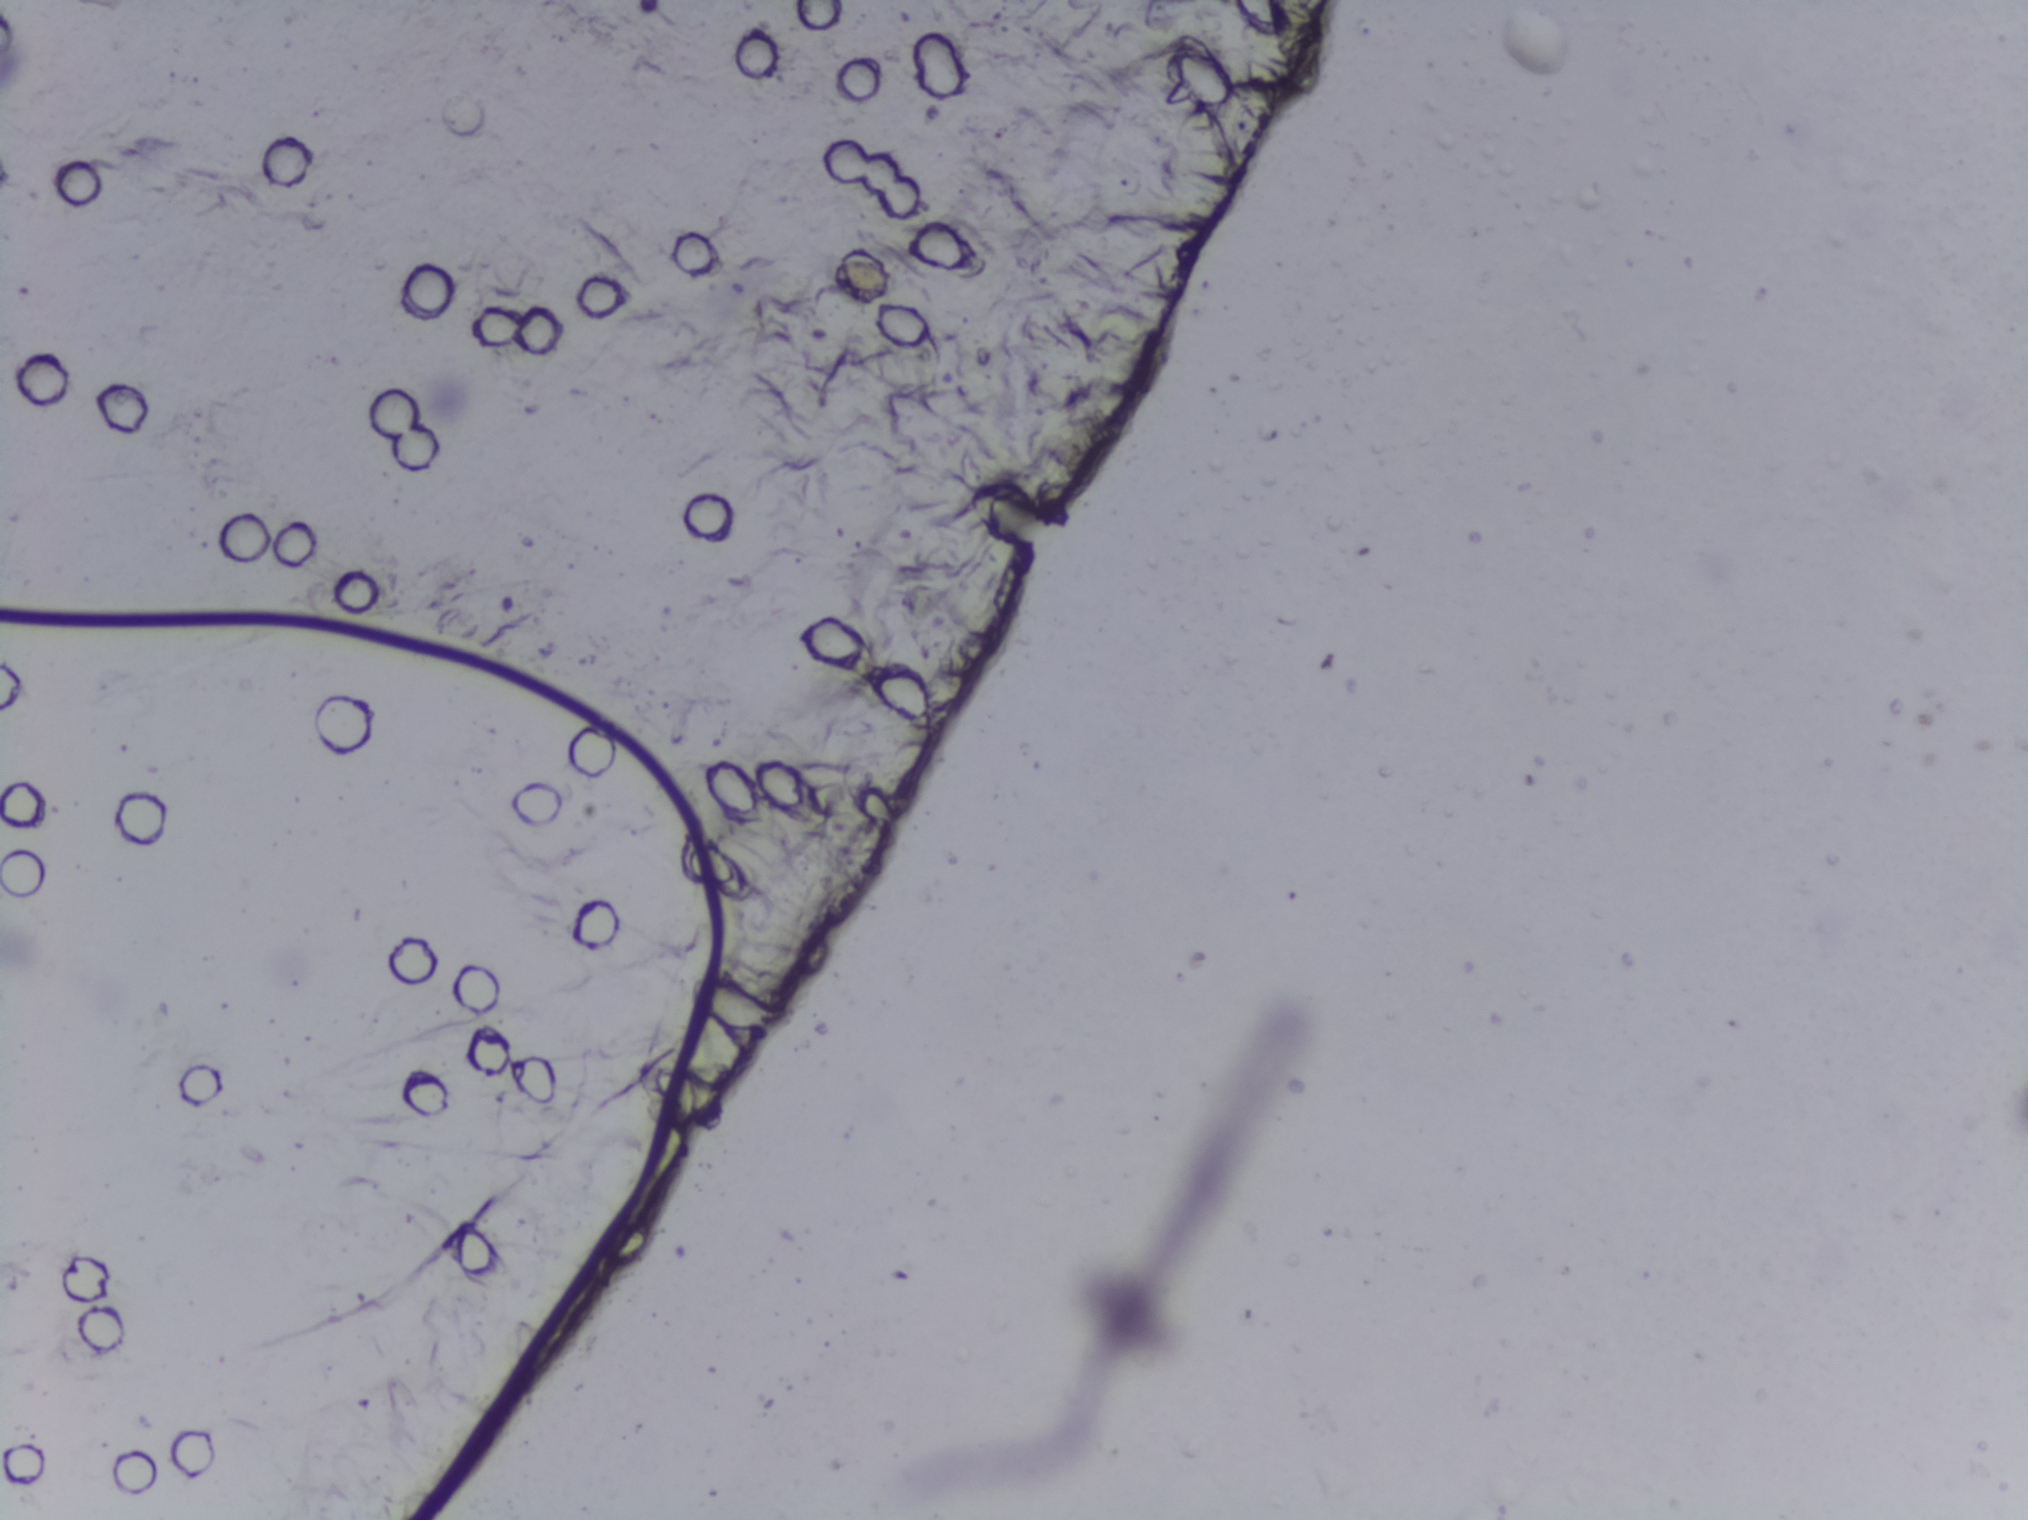
Microscope photograph (4× objective) of a membrane that a urine sample was filtered through.
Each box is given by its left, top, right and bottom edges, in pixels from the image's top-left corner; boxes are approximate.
The expert annotation outlines no Schistosoma egg in this image.